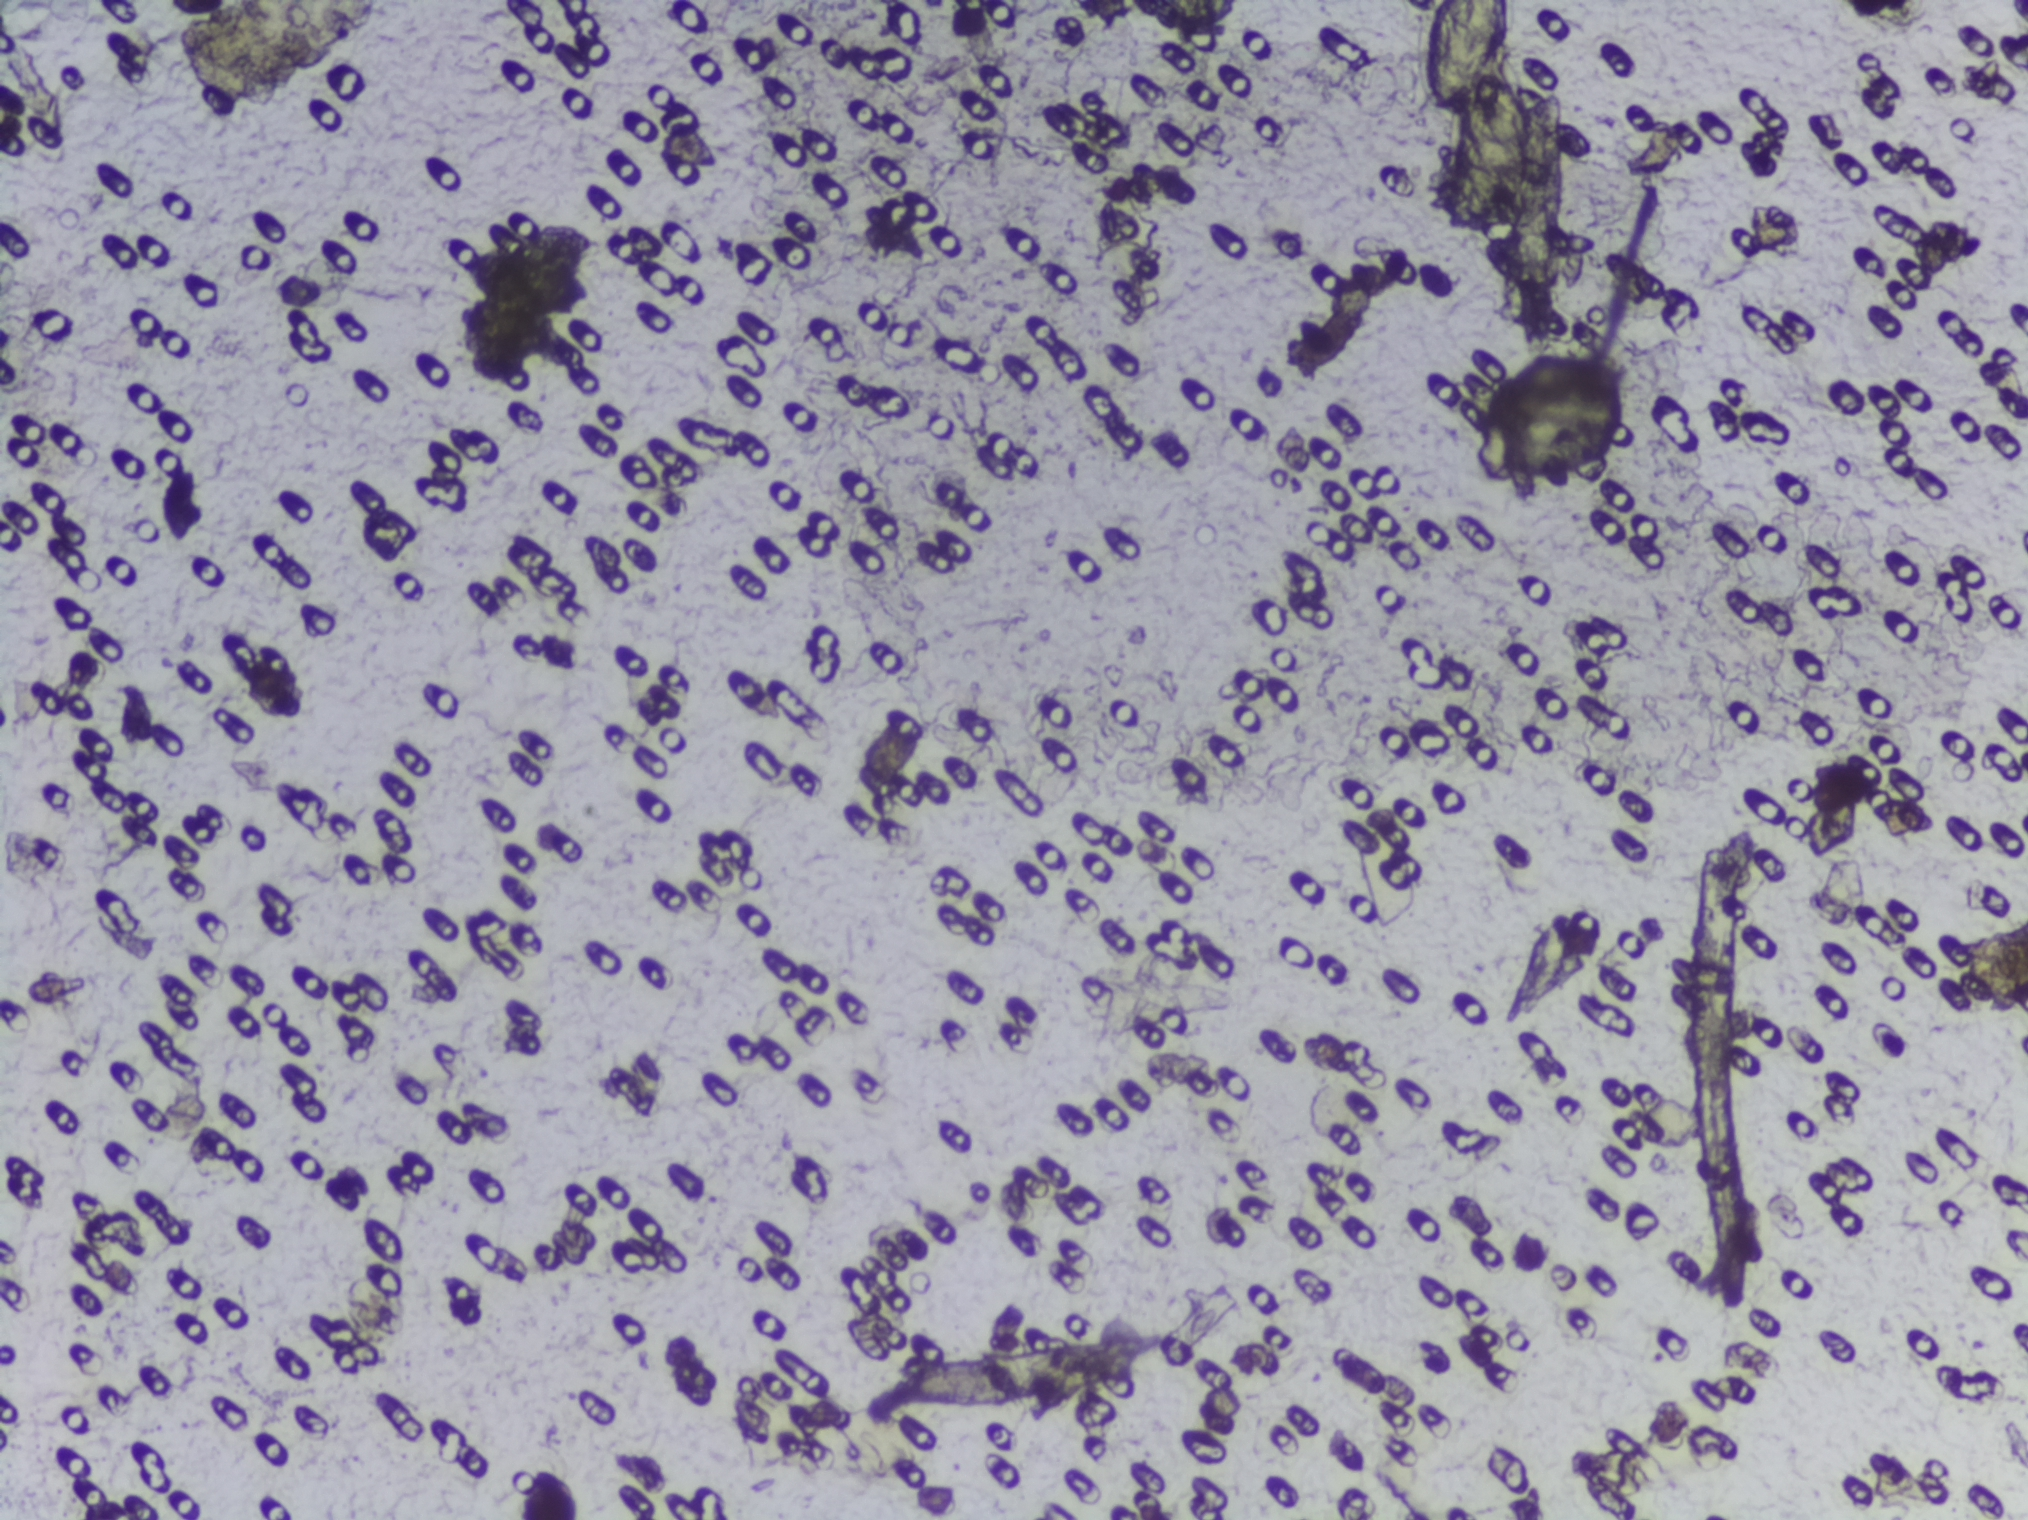
Urine filter membrane photographed through a 4× microscope objective. The field of view is about 1.5 mm × 1.1 mm.
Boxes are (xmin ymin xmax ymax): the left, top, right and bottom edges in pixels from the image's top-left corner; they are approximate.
Schistosoma eggs are outlined in the expert annotation at (xmin=1415 ymin=0 xmax=1559 ymax=247) (reaching the top edge of the frame). An outlined area can hold more than one egg.